Photomicrograph of a urine filtration membrane, 4× objective.
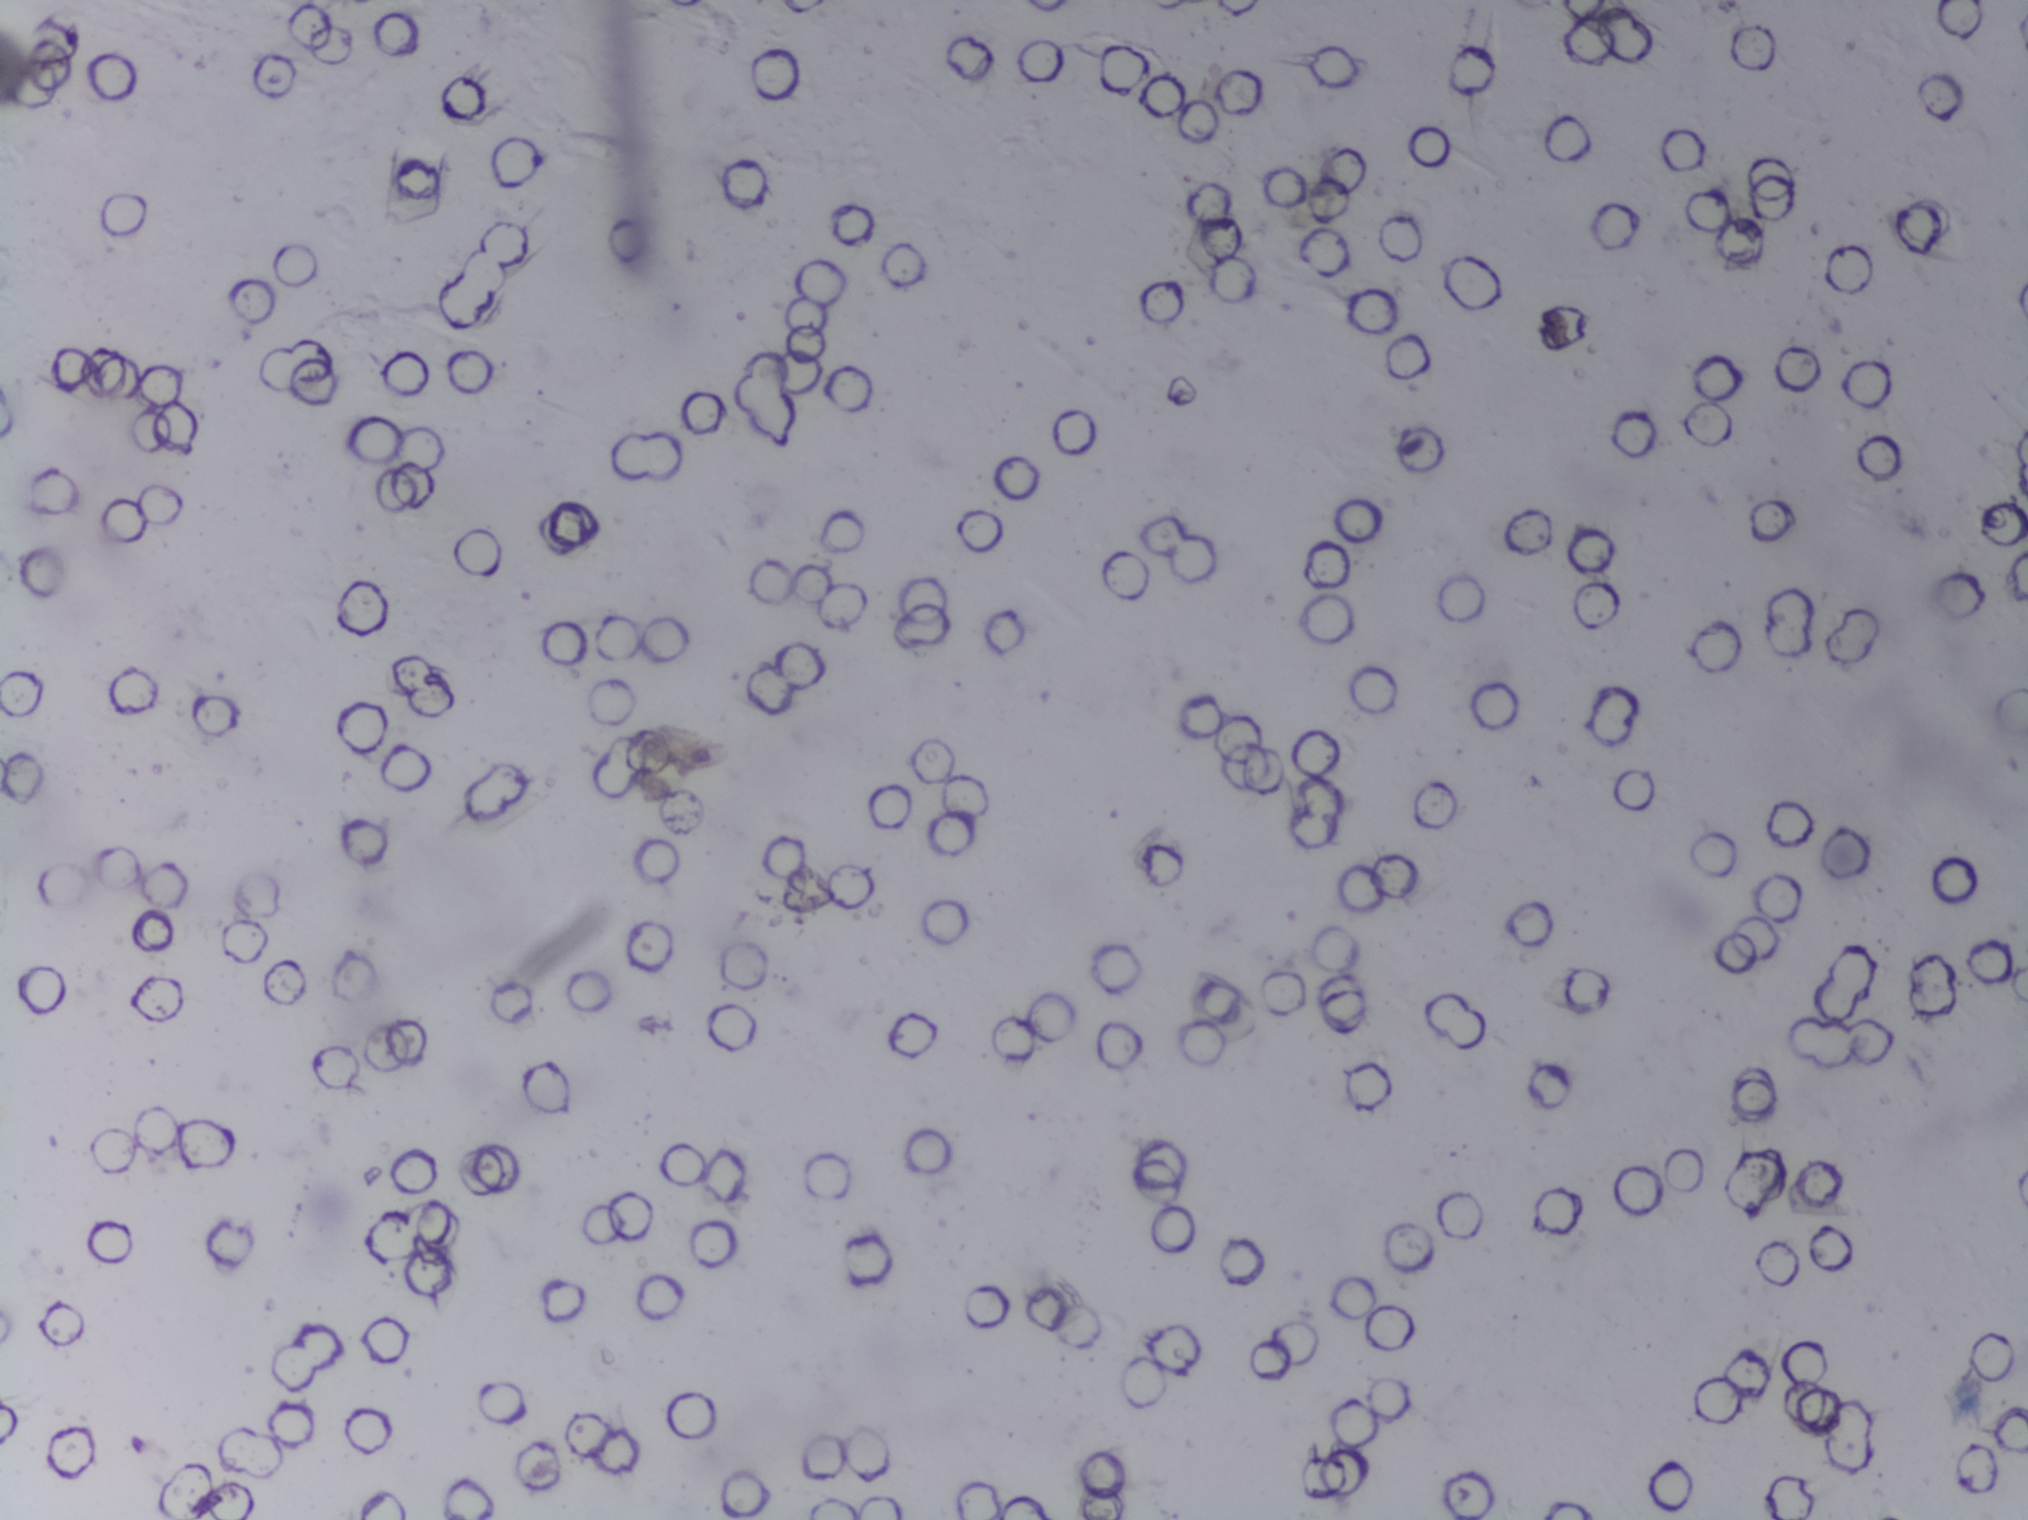
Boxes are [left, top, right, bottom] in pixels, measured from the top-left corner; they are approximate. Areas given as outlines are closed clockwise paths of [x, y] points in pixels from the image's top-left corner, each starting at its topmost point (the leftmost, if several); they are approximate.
Schistosoma eggs: none outlined.